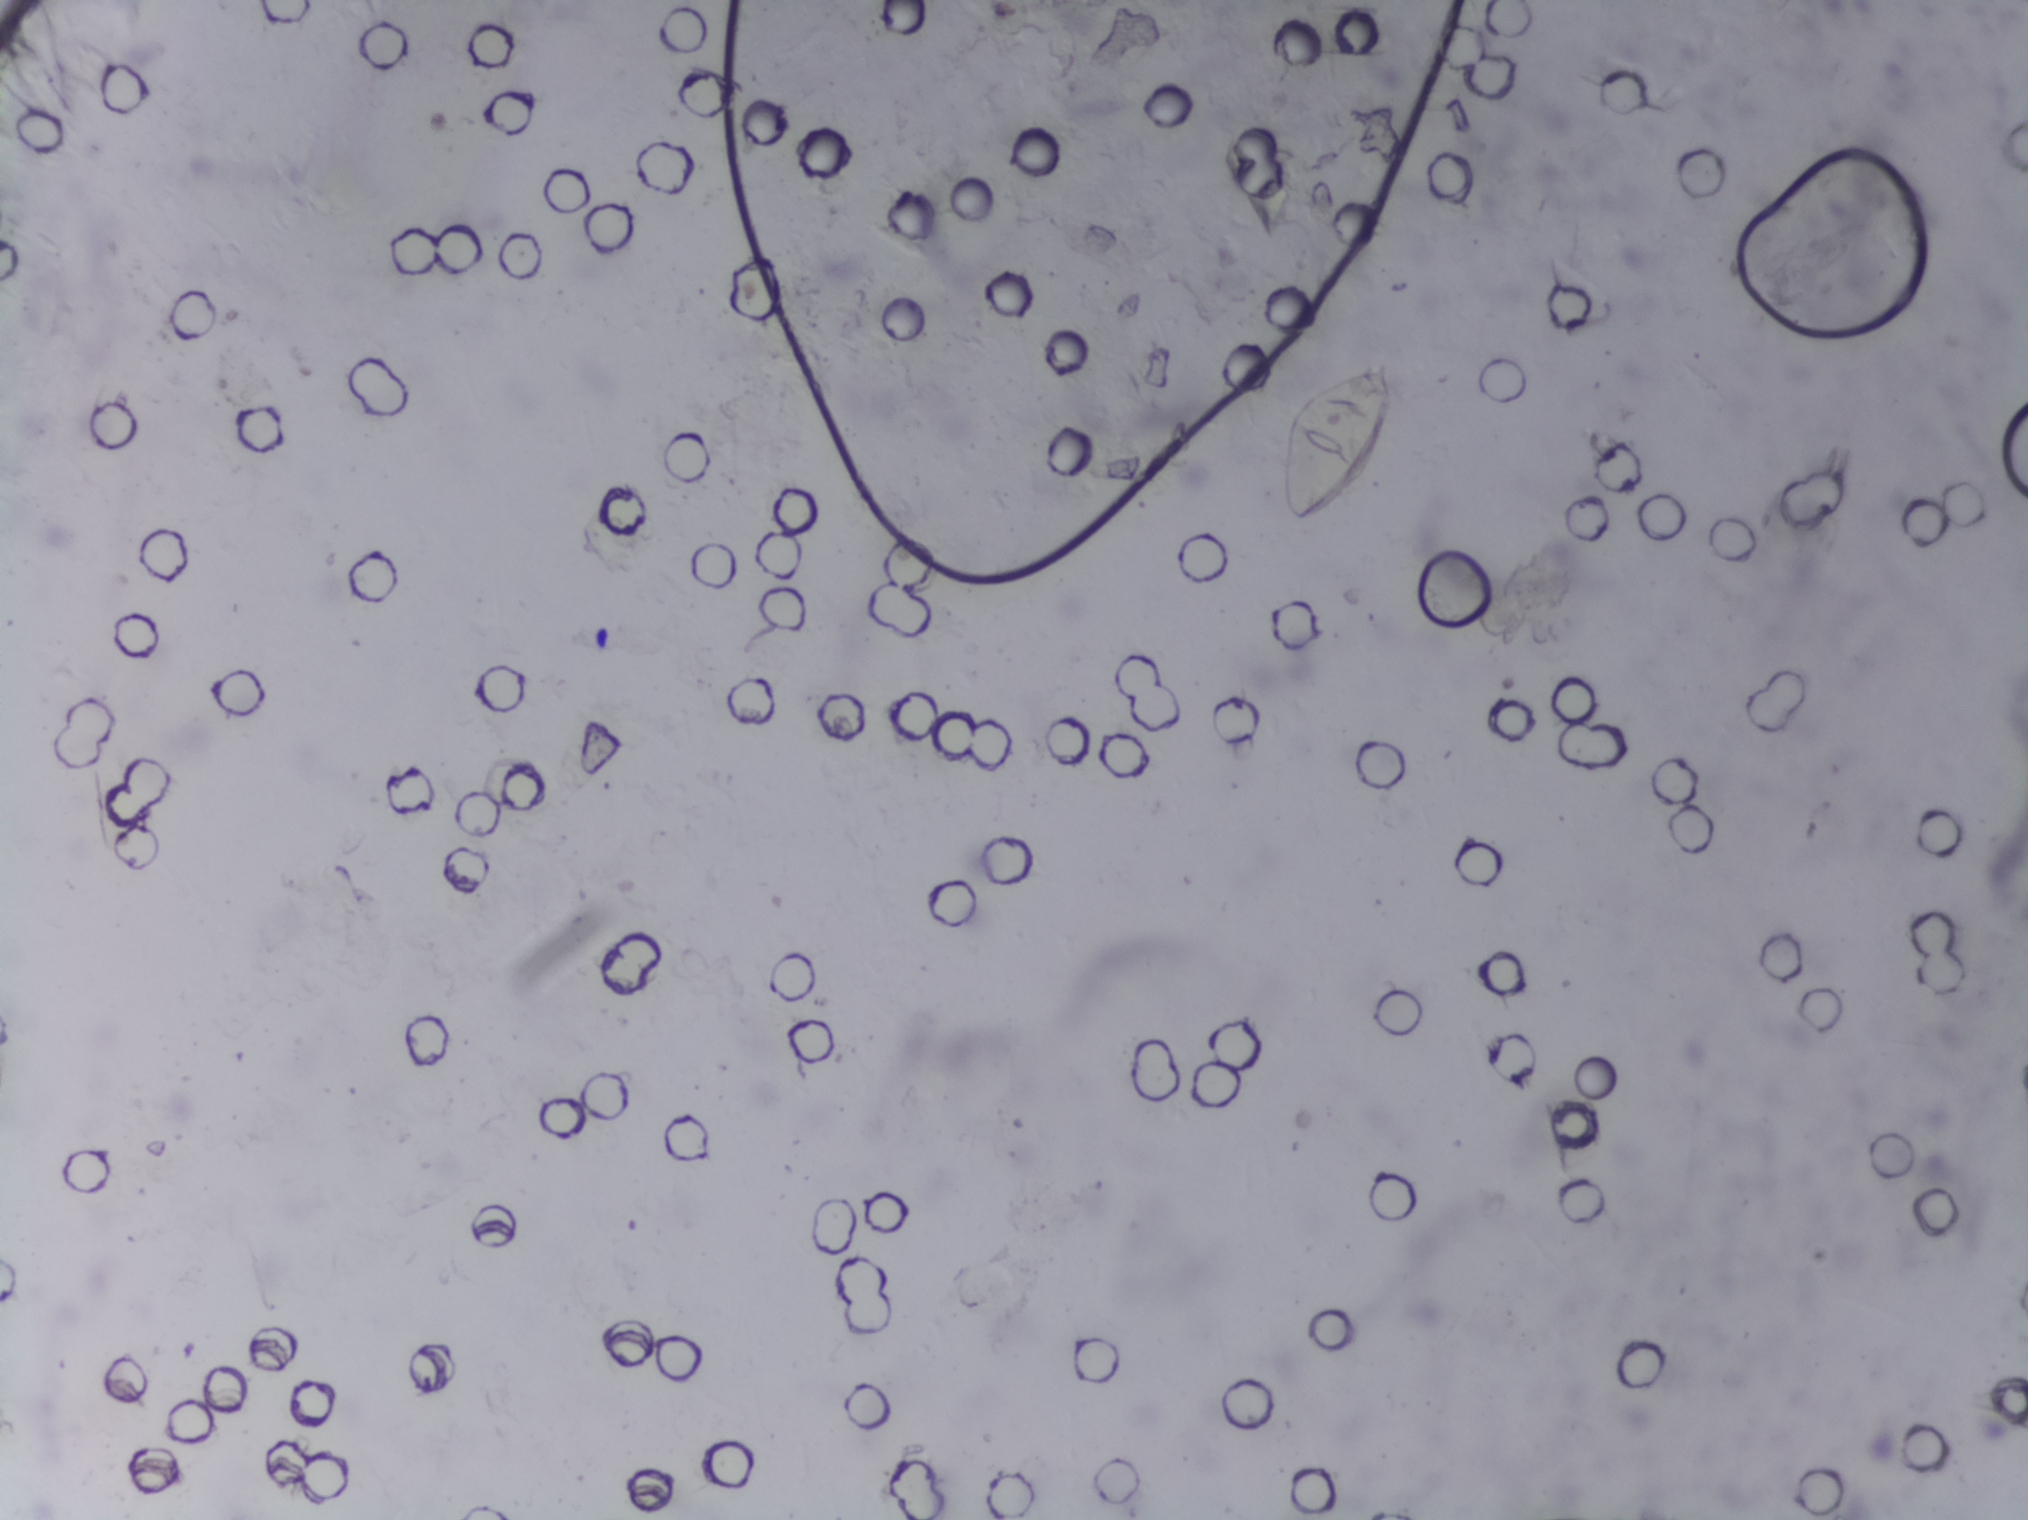
Microscope photograph (4× objective) of a membrane that a urine sample was filtered through.
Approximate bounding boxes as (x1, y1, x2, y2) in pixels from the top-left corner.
The expert annotation outlines Schistosoma eggs at (1279, 356, 1399, 521). A single outlined area may contain several eggs. Any one outlined egg may, rarely, be S. mansoni rather than S. haematobium.